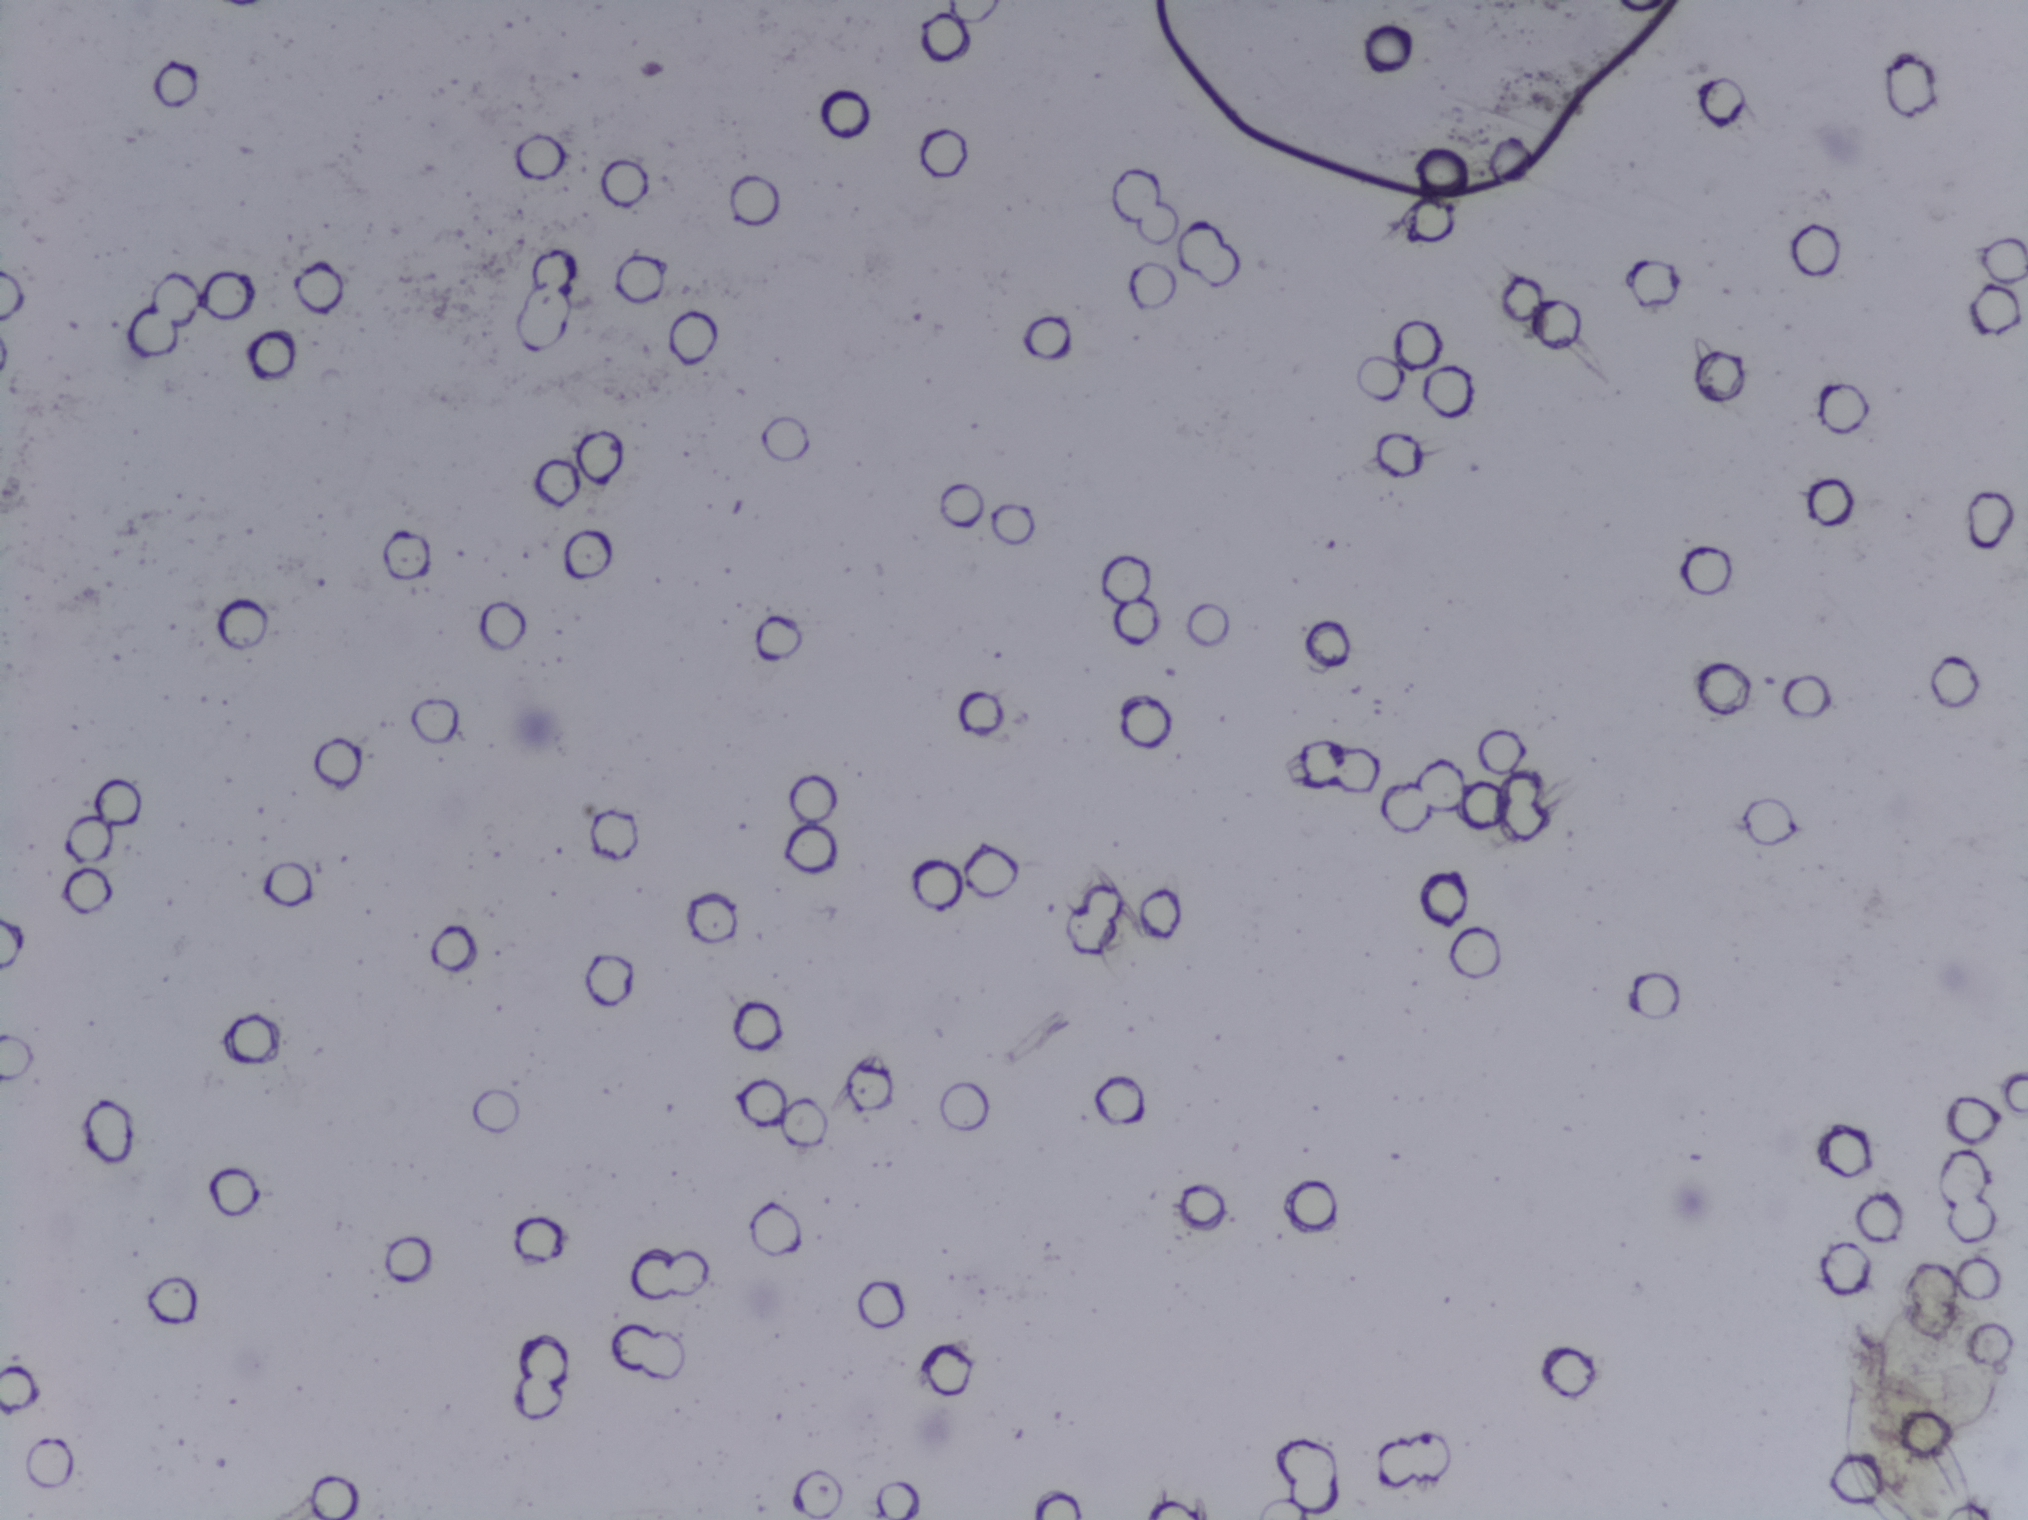
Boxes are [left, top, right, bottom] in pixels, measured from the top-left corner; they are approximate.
One area of this image is outlined as Schistosoma eggs: [1838, 1370, 1980, 1519] (reaching the bottom edge of the frame). Eggs that touch can end up inside the same outlined area. A marked egg may occasionally be S. mansoni rather than S. haematobium.
Photograph from an automated digital microscope: urine filter membrane, 4× objective.